Microscope photograph (4× objective) of a membrane that a urine sample was filtered through.
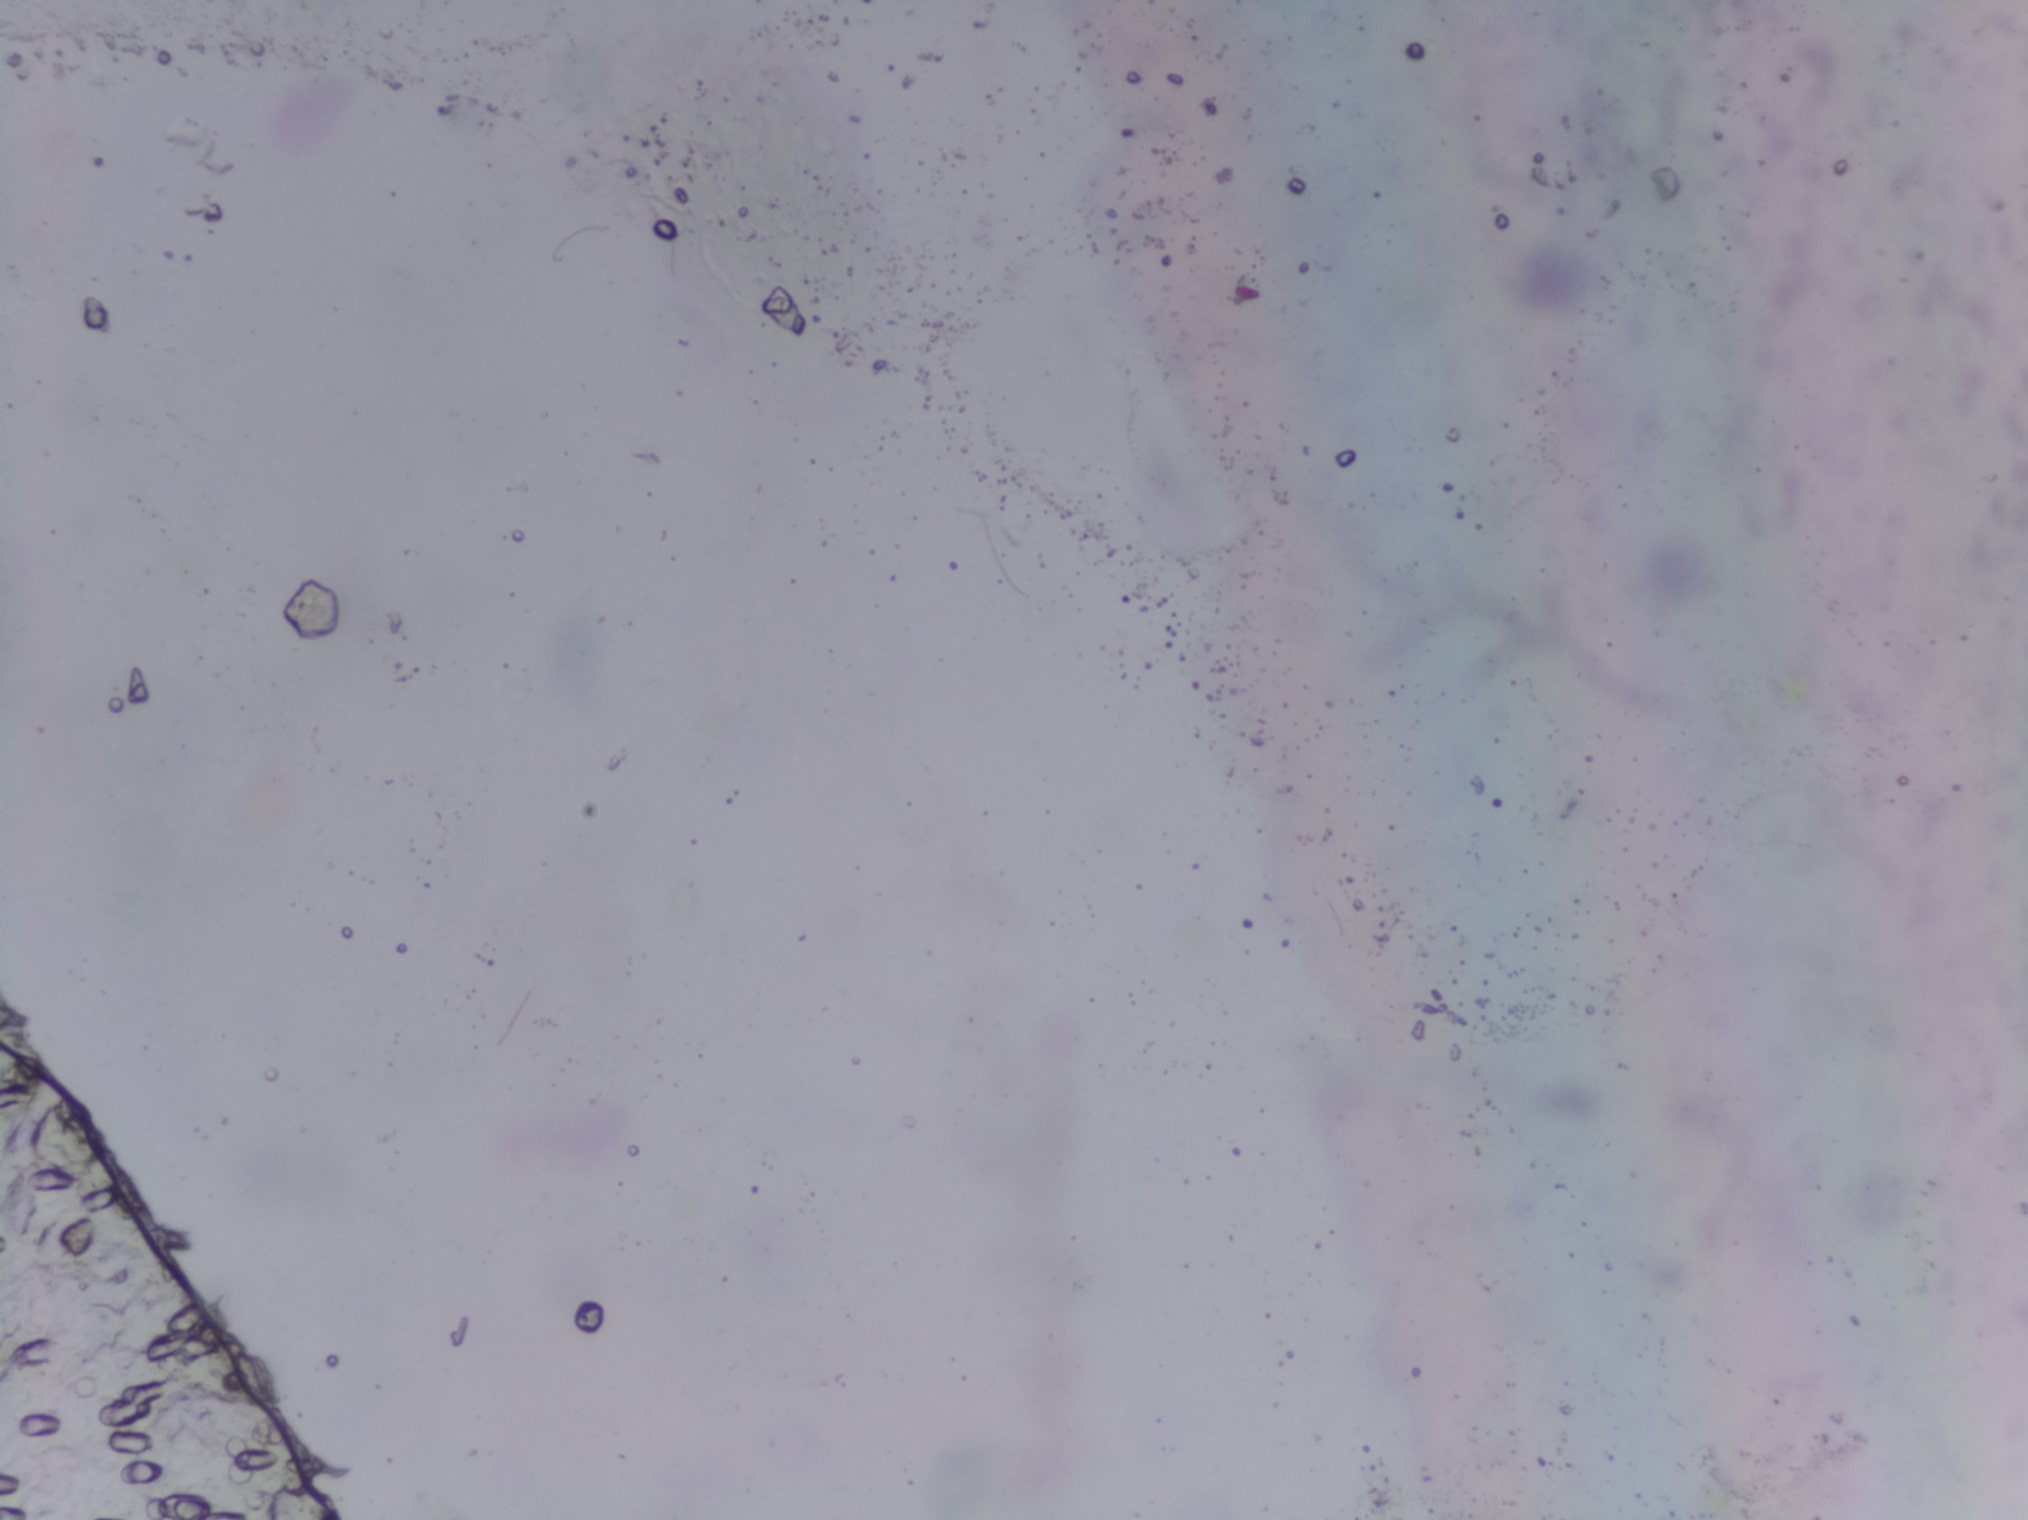
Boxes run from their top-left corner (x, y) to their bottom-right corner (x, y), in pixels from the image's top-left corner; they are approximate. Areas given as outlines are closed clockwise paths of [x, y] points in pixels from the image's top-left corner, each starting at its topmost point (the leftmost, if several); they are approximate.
No area of this image was outlined as a Schistosoma egg.